Urine filtration membrane under a 4× objective, photographed by an automated digital microscope.
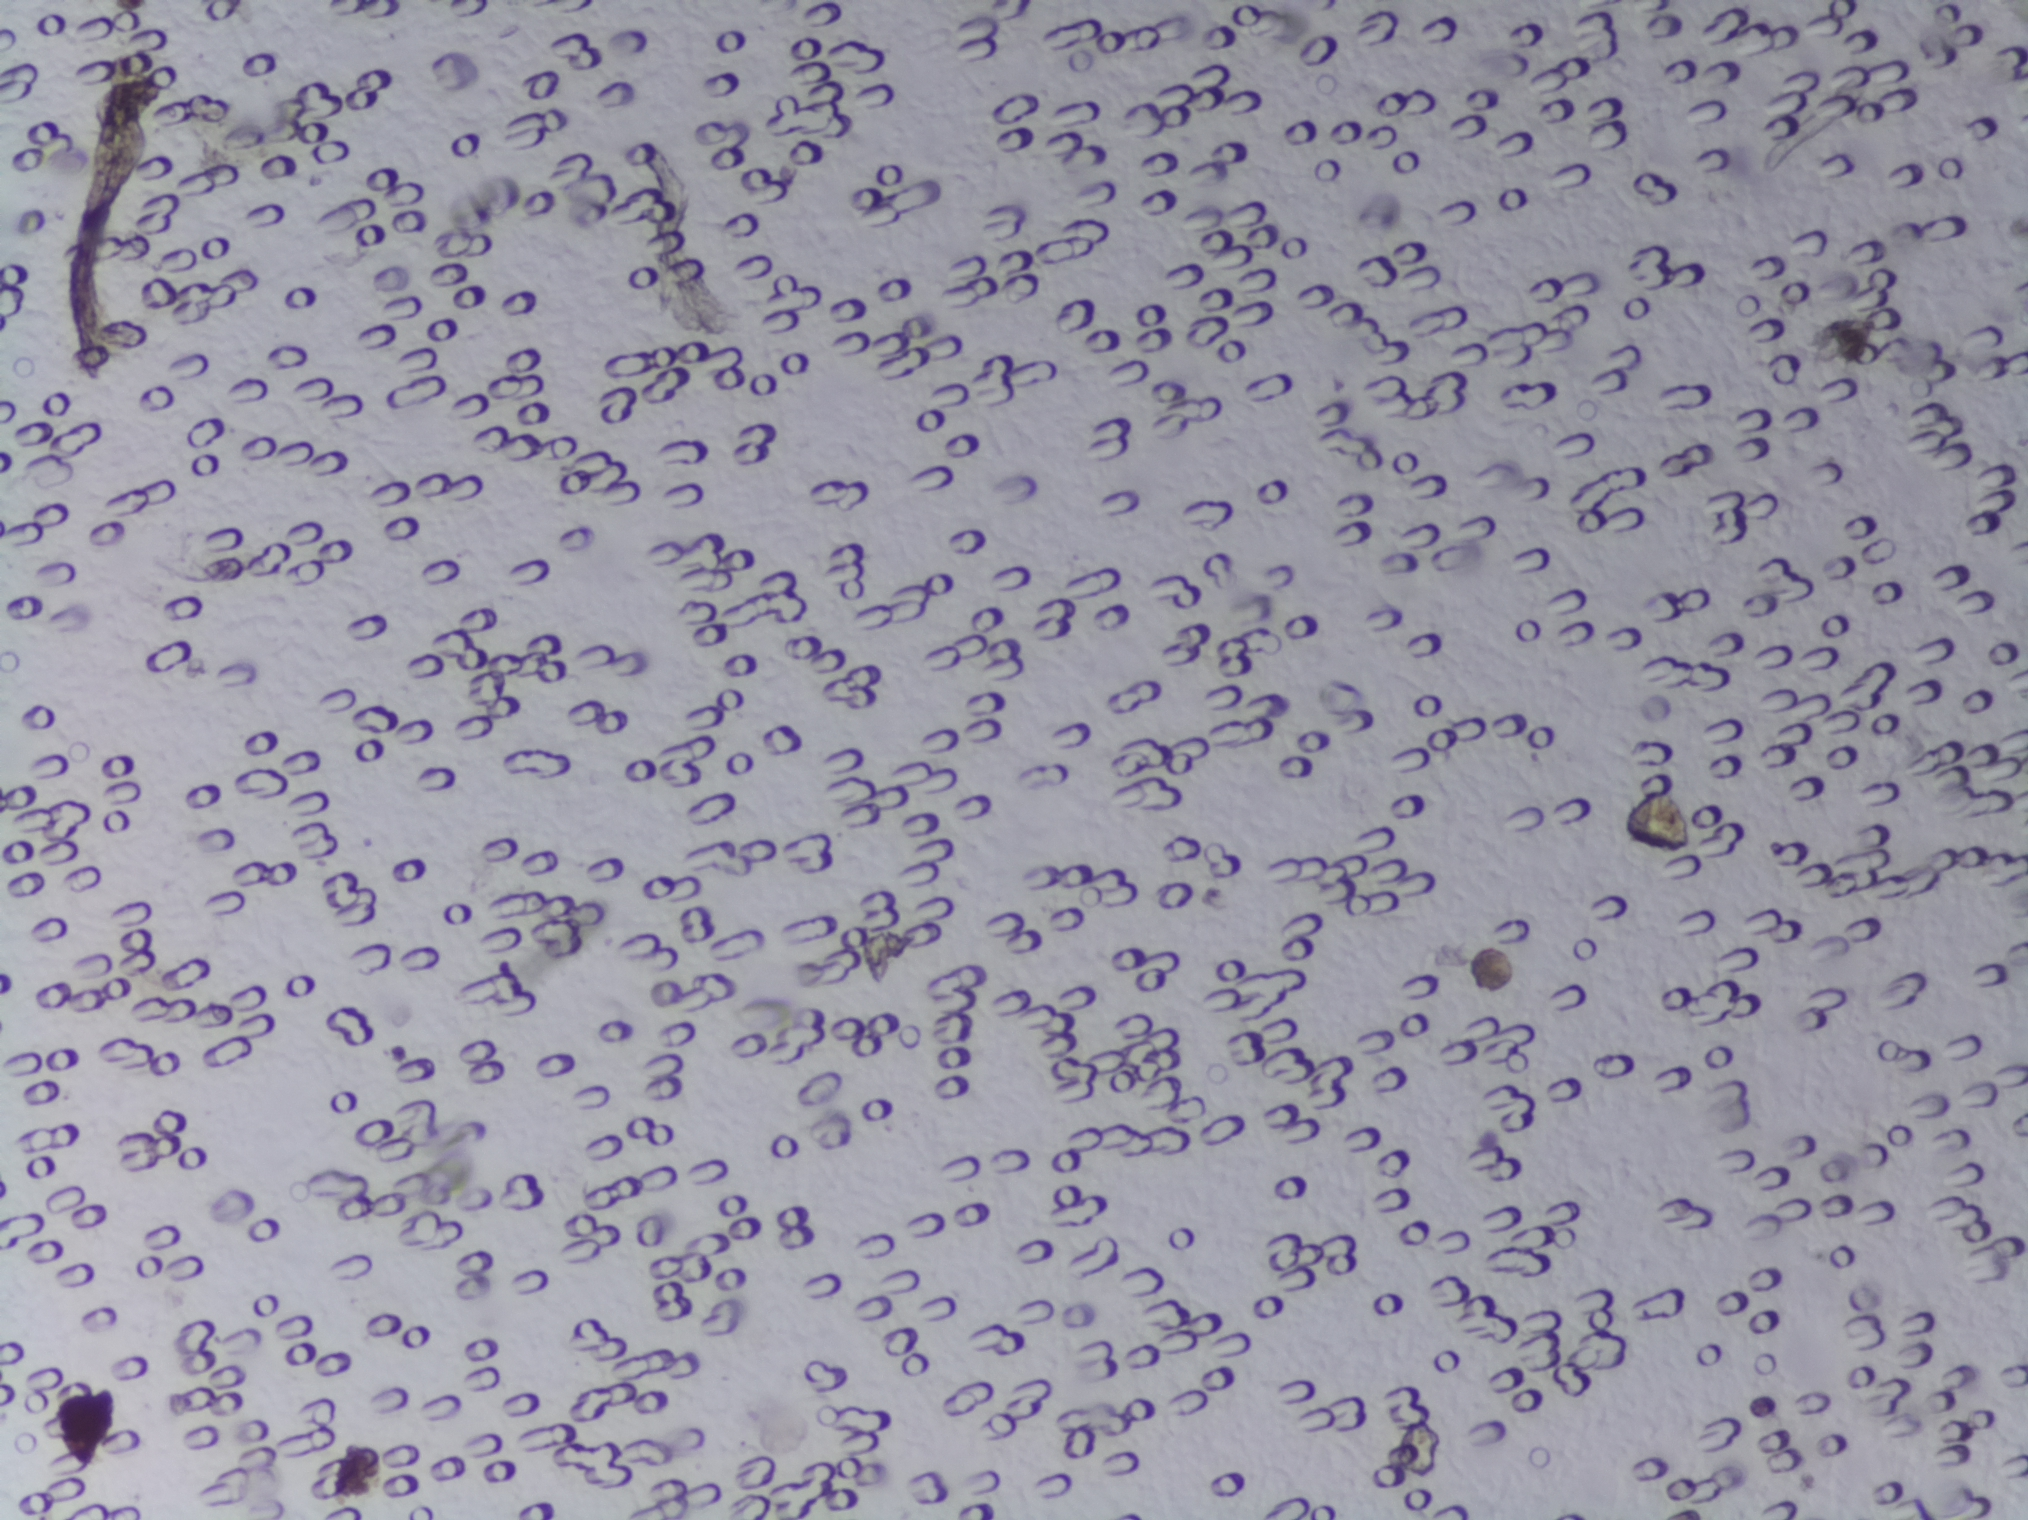
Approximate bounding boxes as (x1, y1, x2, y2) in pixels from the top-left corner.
No area of this image was outlined as a Schistosoma egg.